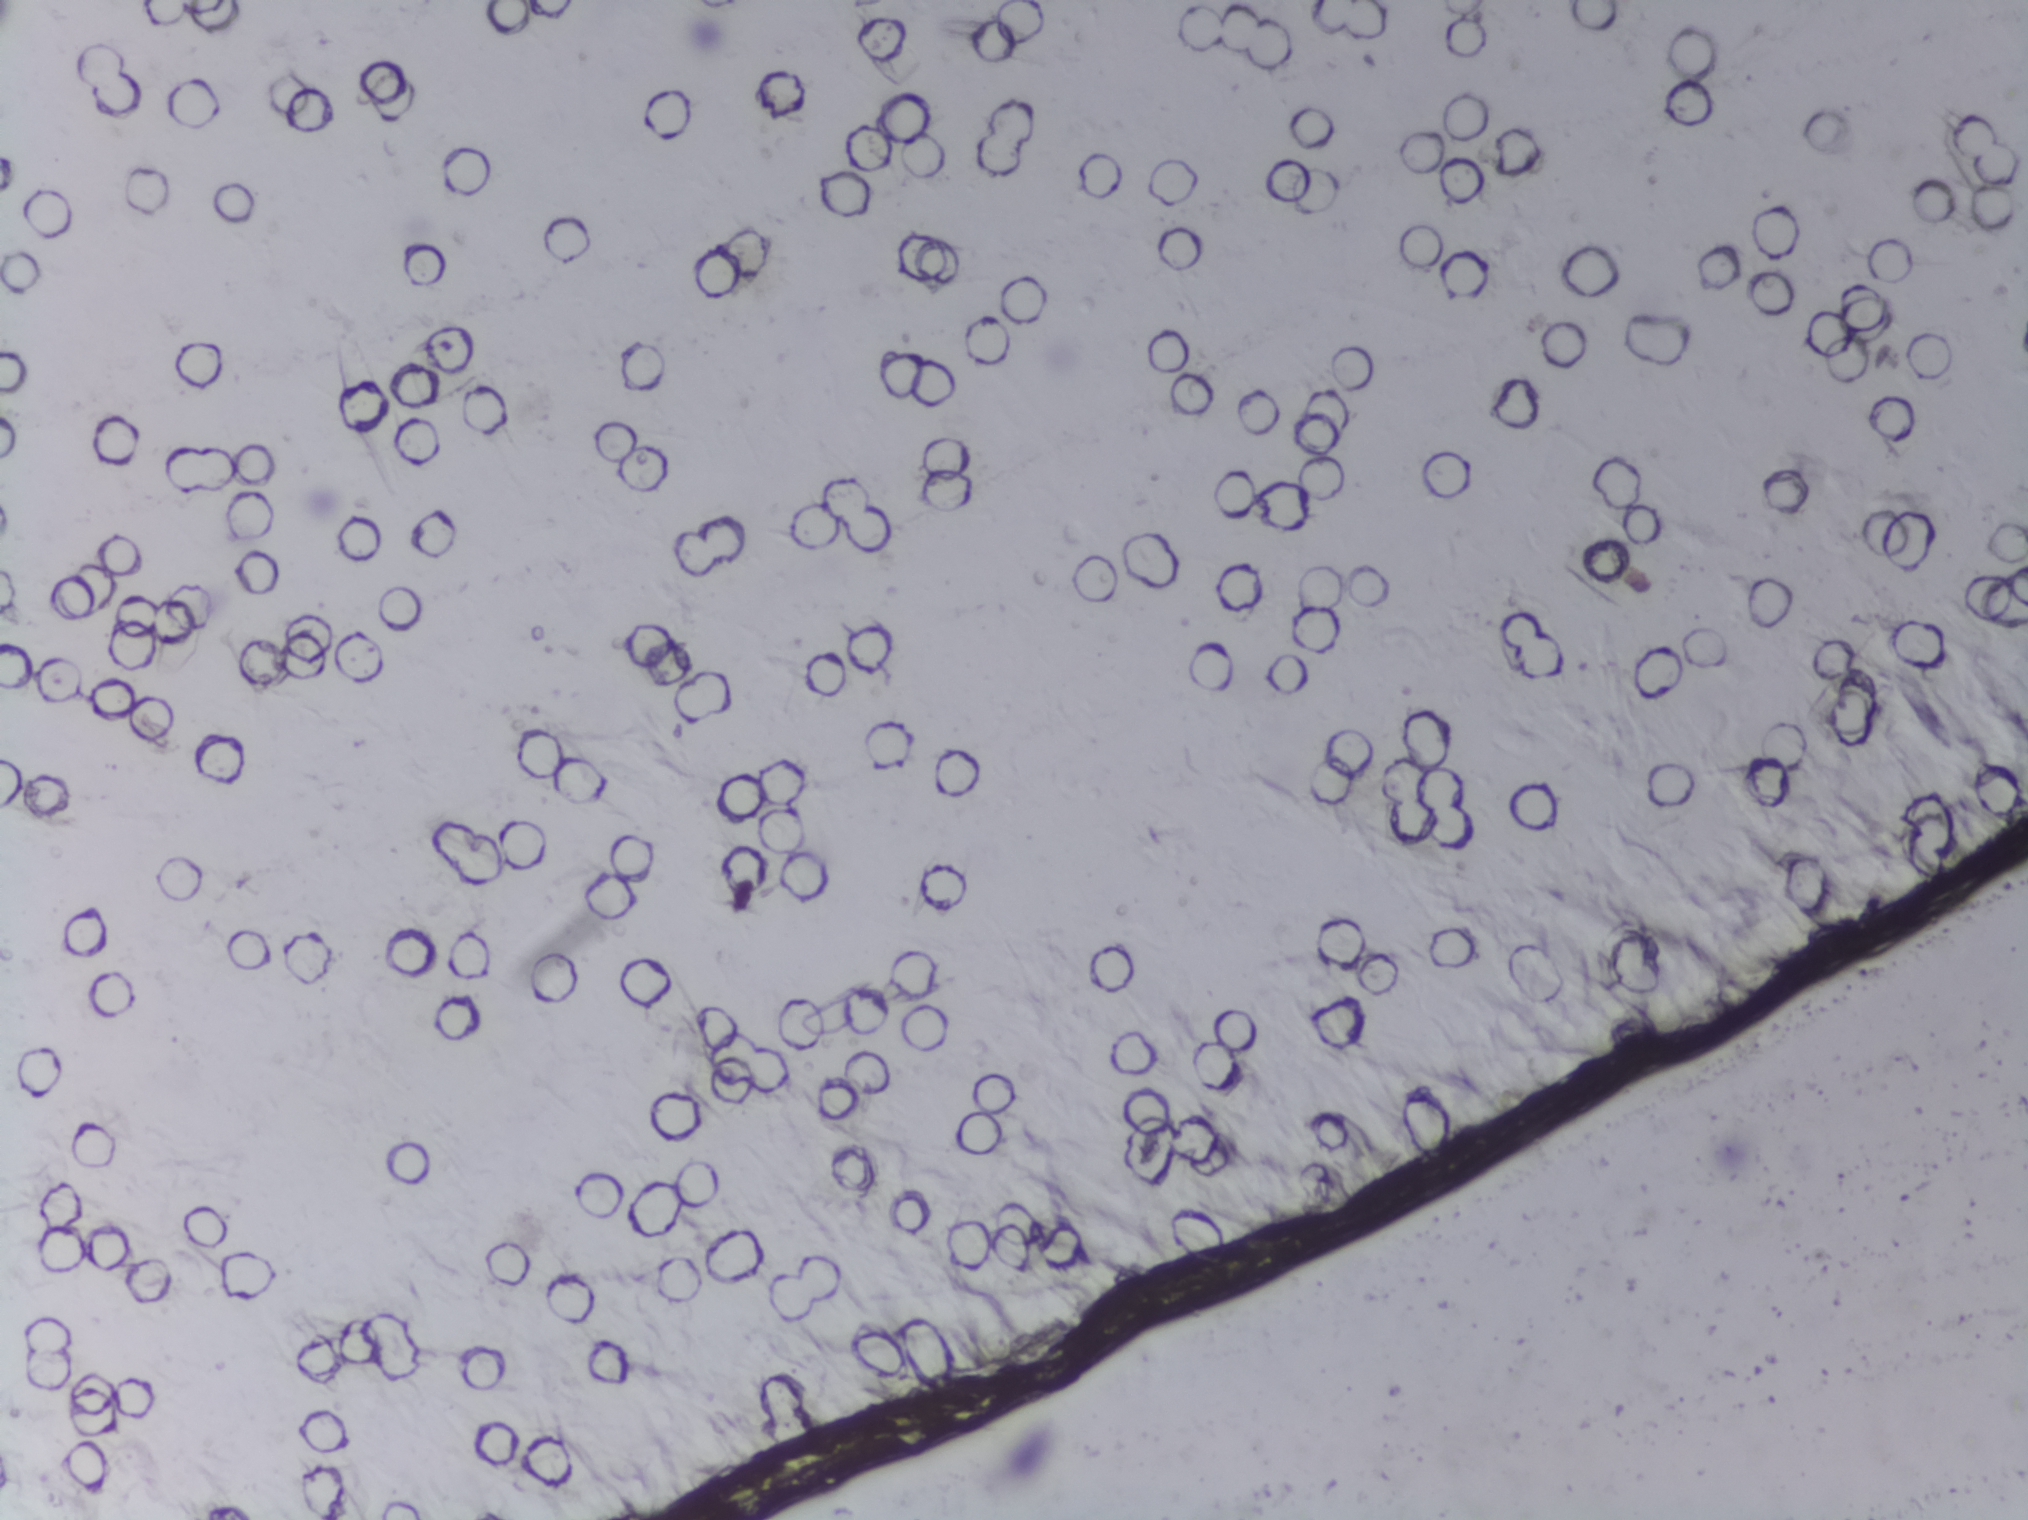
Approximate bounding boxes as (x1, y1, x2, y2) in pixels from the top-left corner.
No Schistosoma egg is outlined in this image's expert annotation.
Photograph from an automated digital microscope: urine filter membrane, 4× objective.